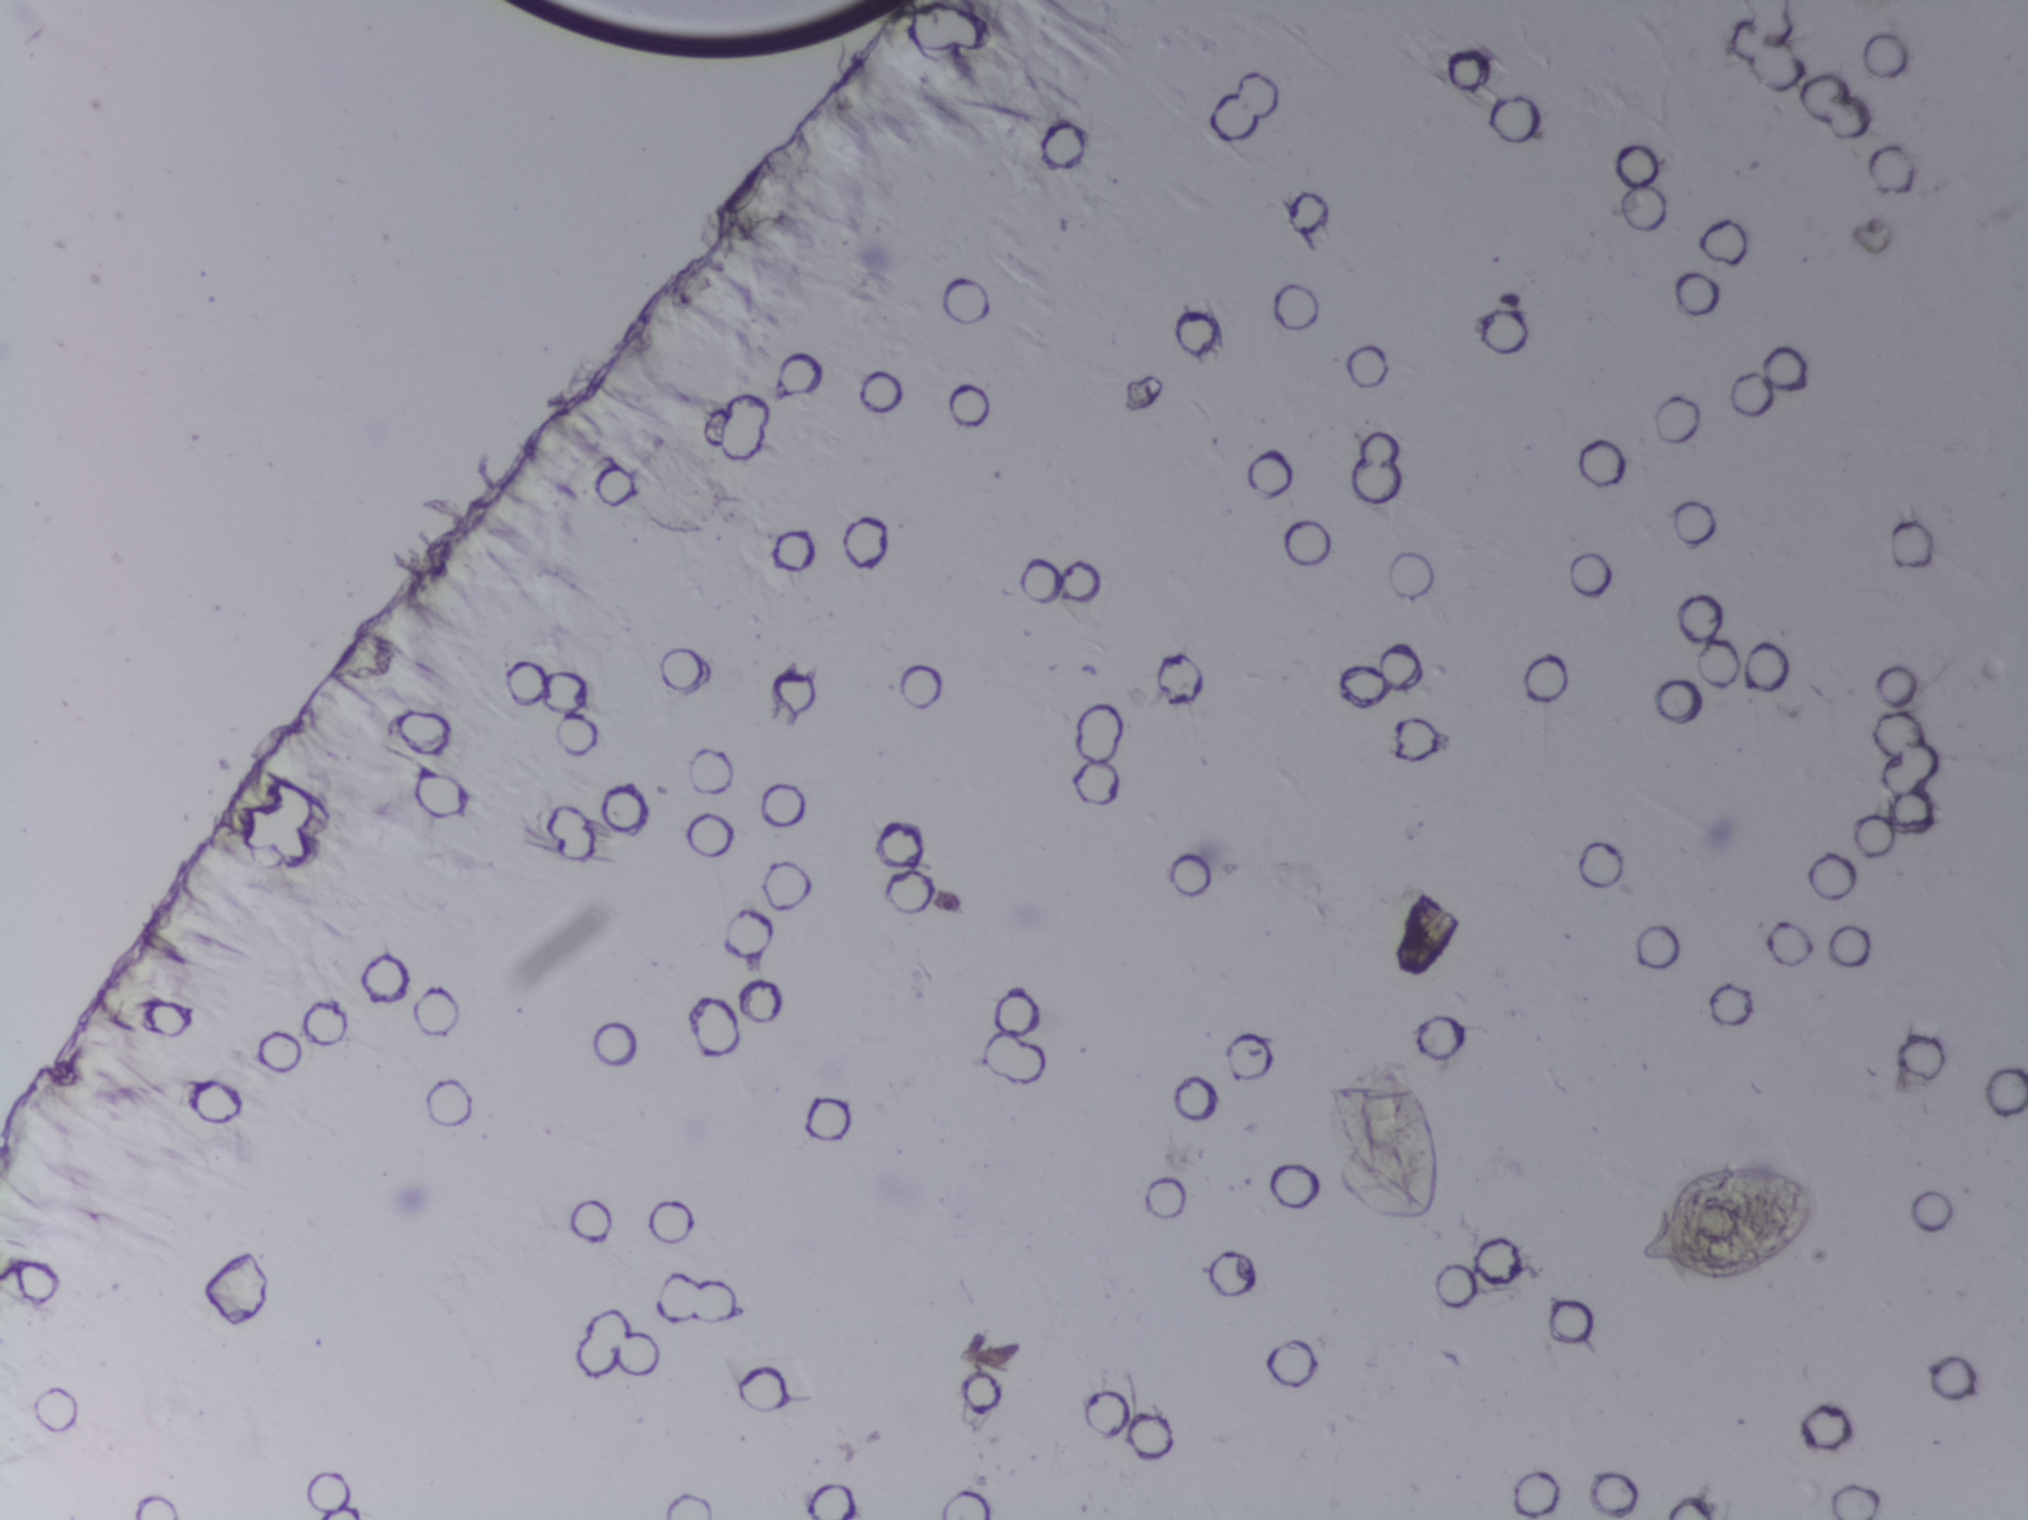
Photograph from an automated digital microscope: urine filter membrane, 4× objective.
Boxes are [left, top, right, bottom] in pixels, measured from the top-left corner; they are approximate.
Areas outlined as Schistosoma eggs:
1. [1640, 1161, 1816, 1288]
Eggs that touch can end up inside the same outlined area. A marked egg may occasionally be S. mansoni rather than S. haematobium.